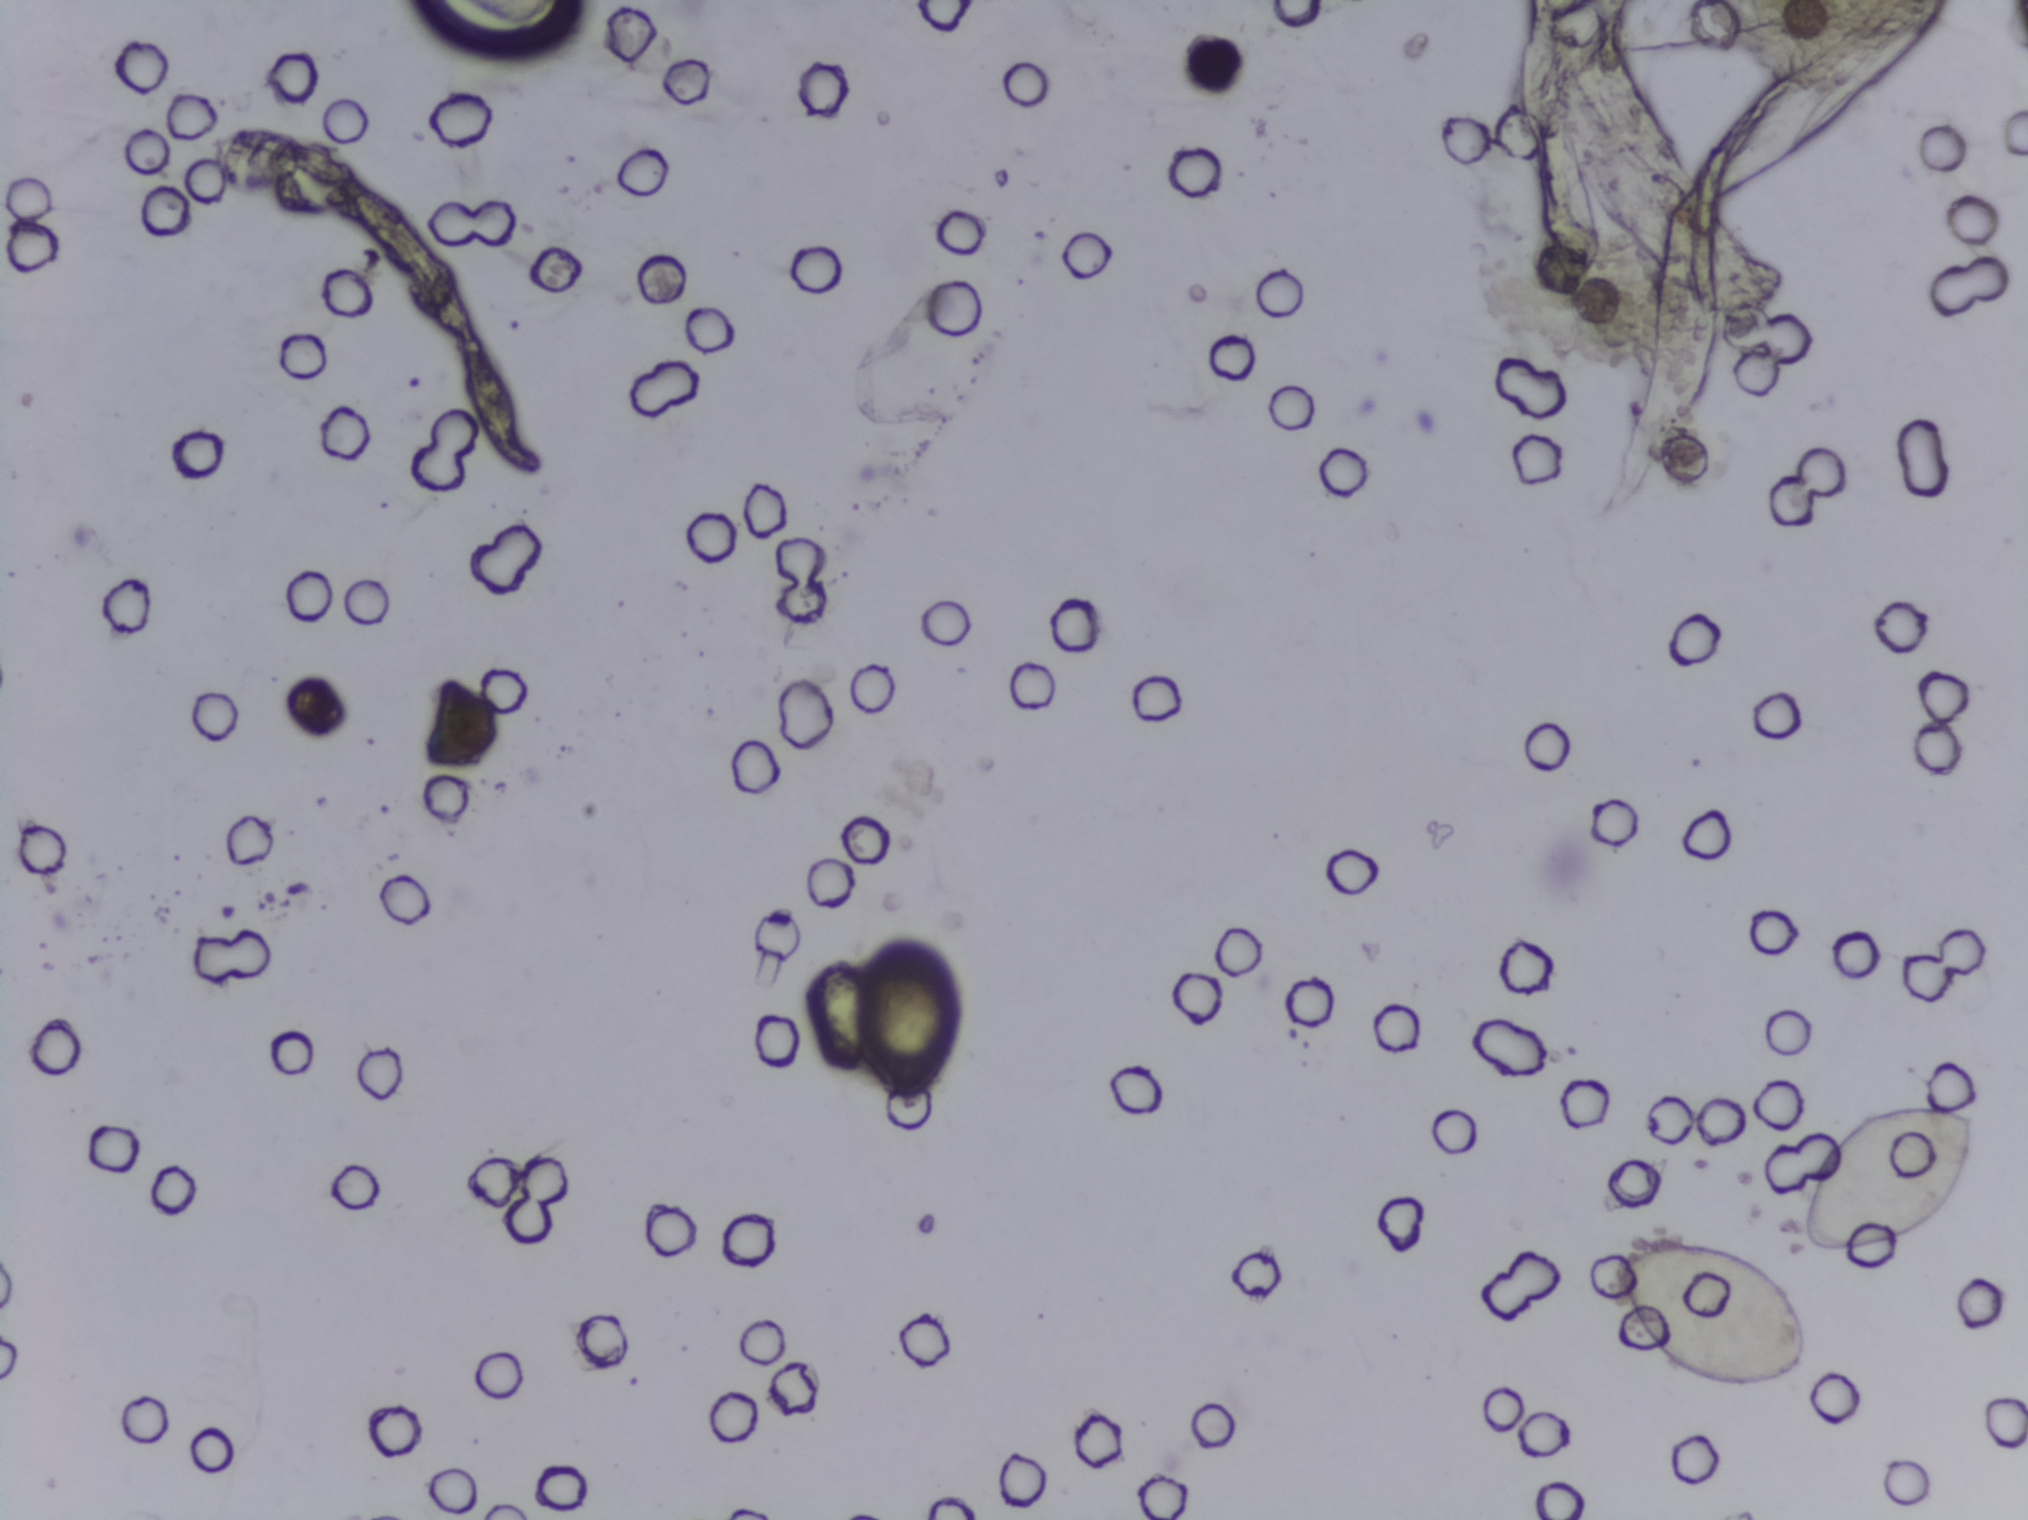
Urine filter membrane photographed through a 4× microscope objective.
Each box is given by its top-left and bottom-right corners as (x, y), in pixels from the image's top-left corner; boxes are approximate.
Findings: three areas outlined as Schistosoma eggs. Locations, left to right: top-left (858, 934), bottom-right (954, 1103); top-left (1611, 1241), bottom-right (1810, 1395); top-left (1798, 1102), bottom-right (1977, 1255). A single outlined area may contain several eggs.